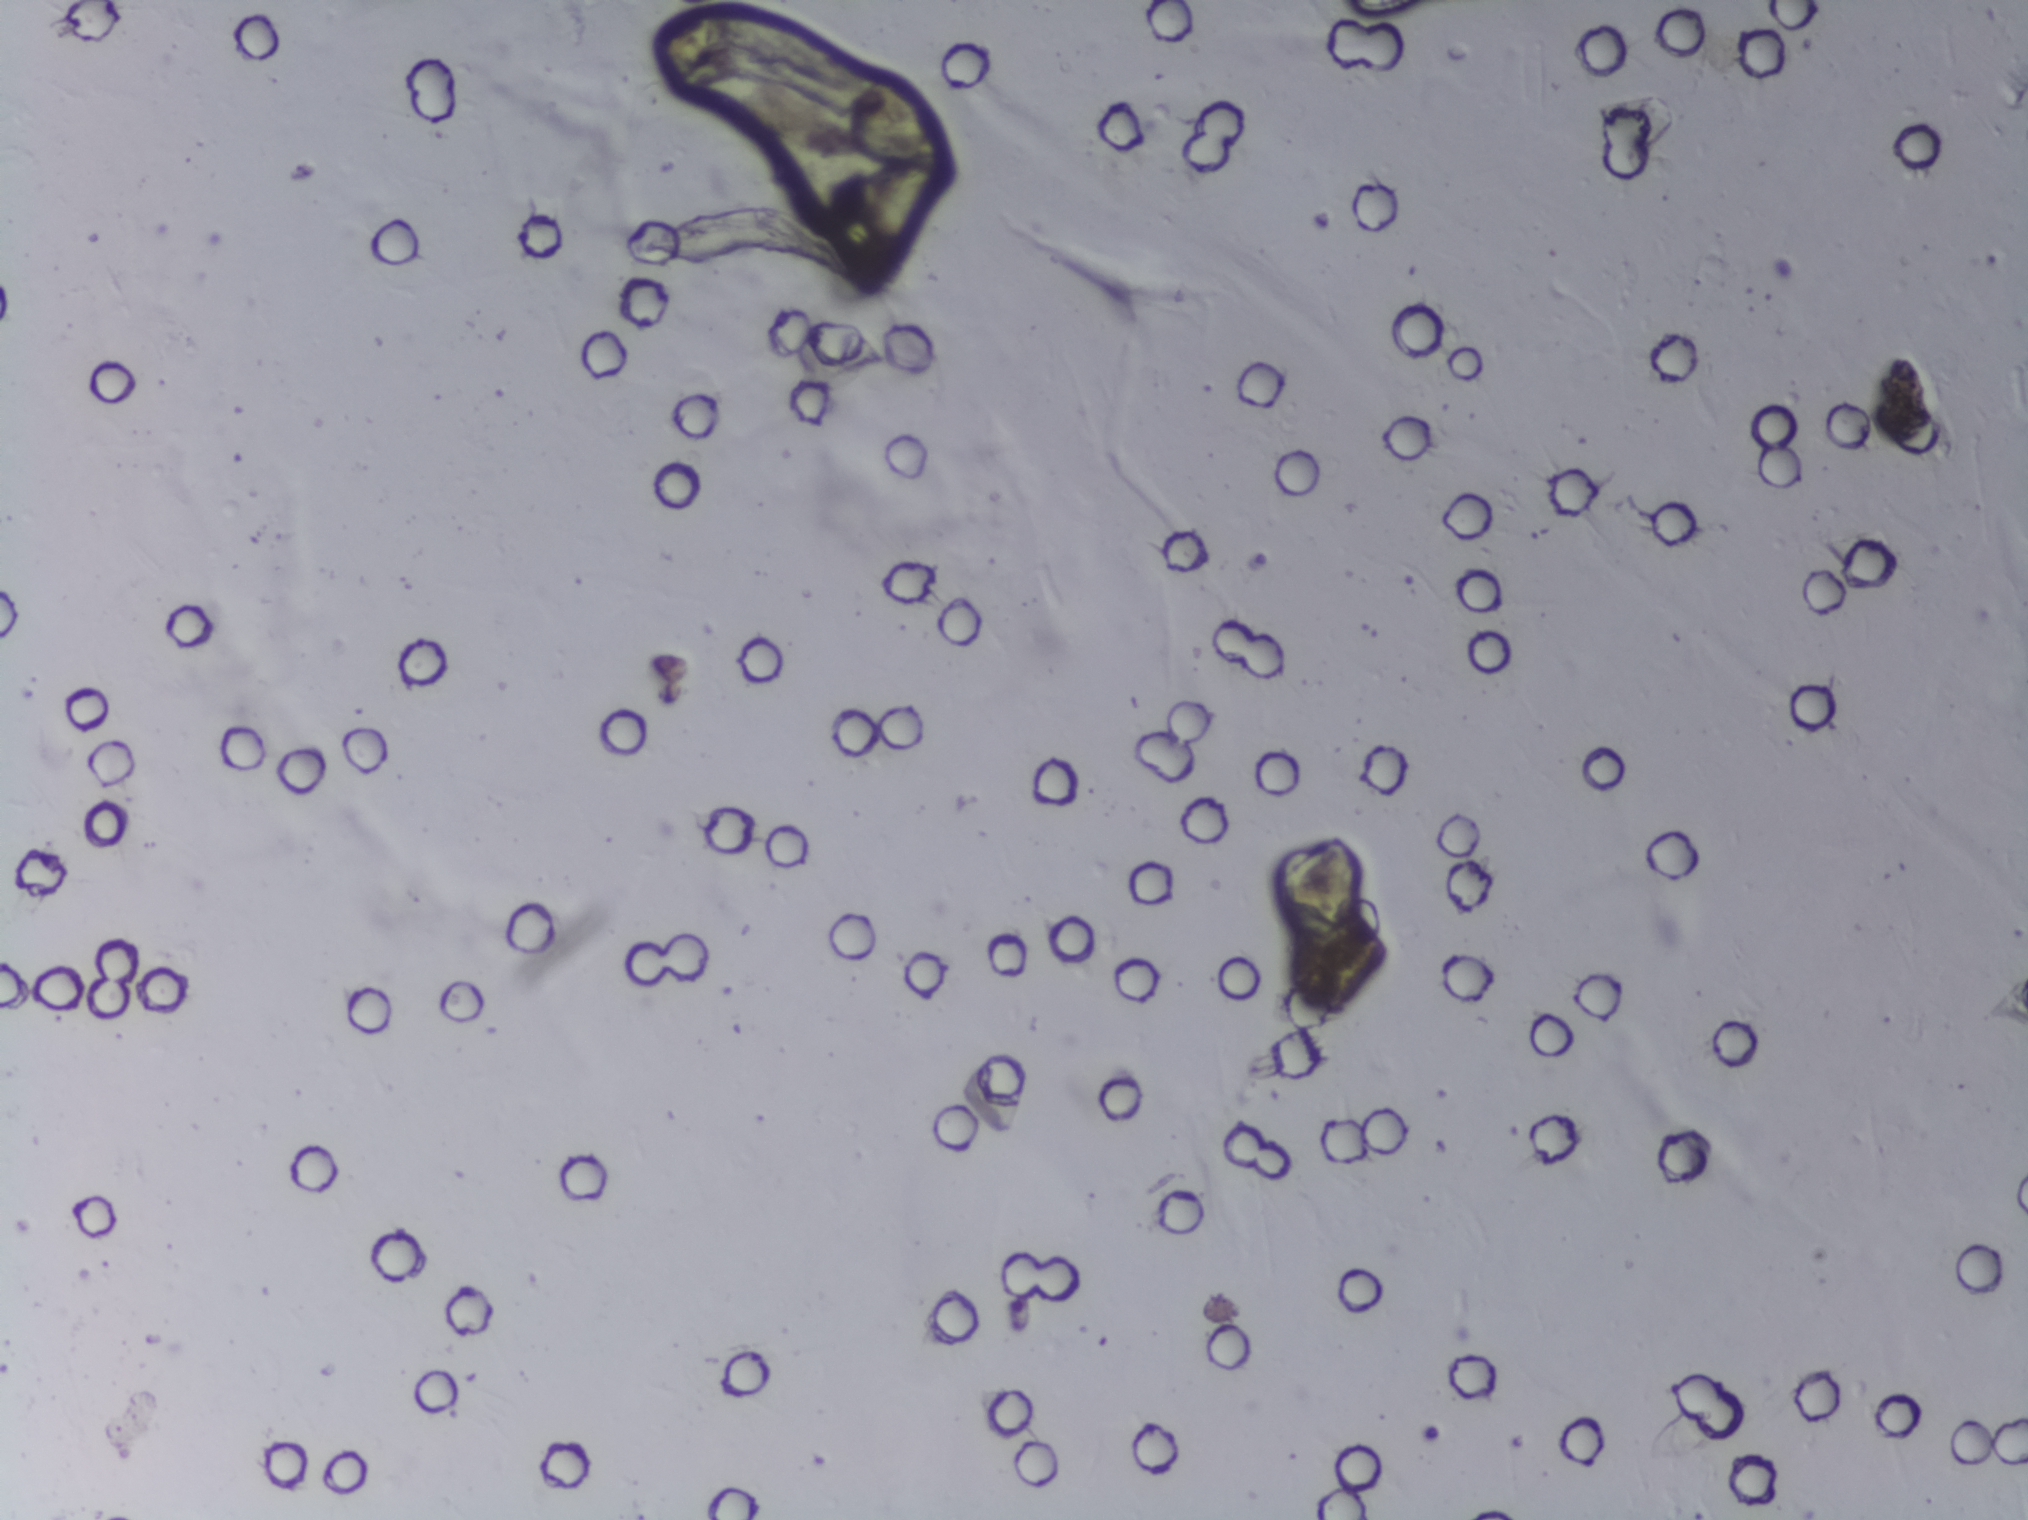
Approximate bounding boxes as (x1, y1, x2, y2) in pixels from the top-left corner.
The expert annotation outlines no Schistosoma egg in this image.
Microscope photograph (4× objective) of a membrane that a urine sample was filtered through.